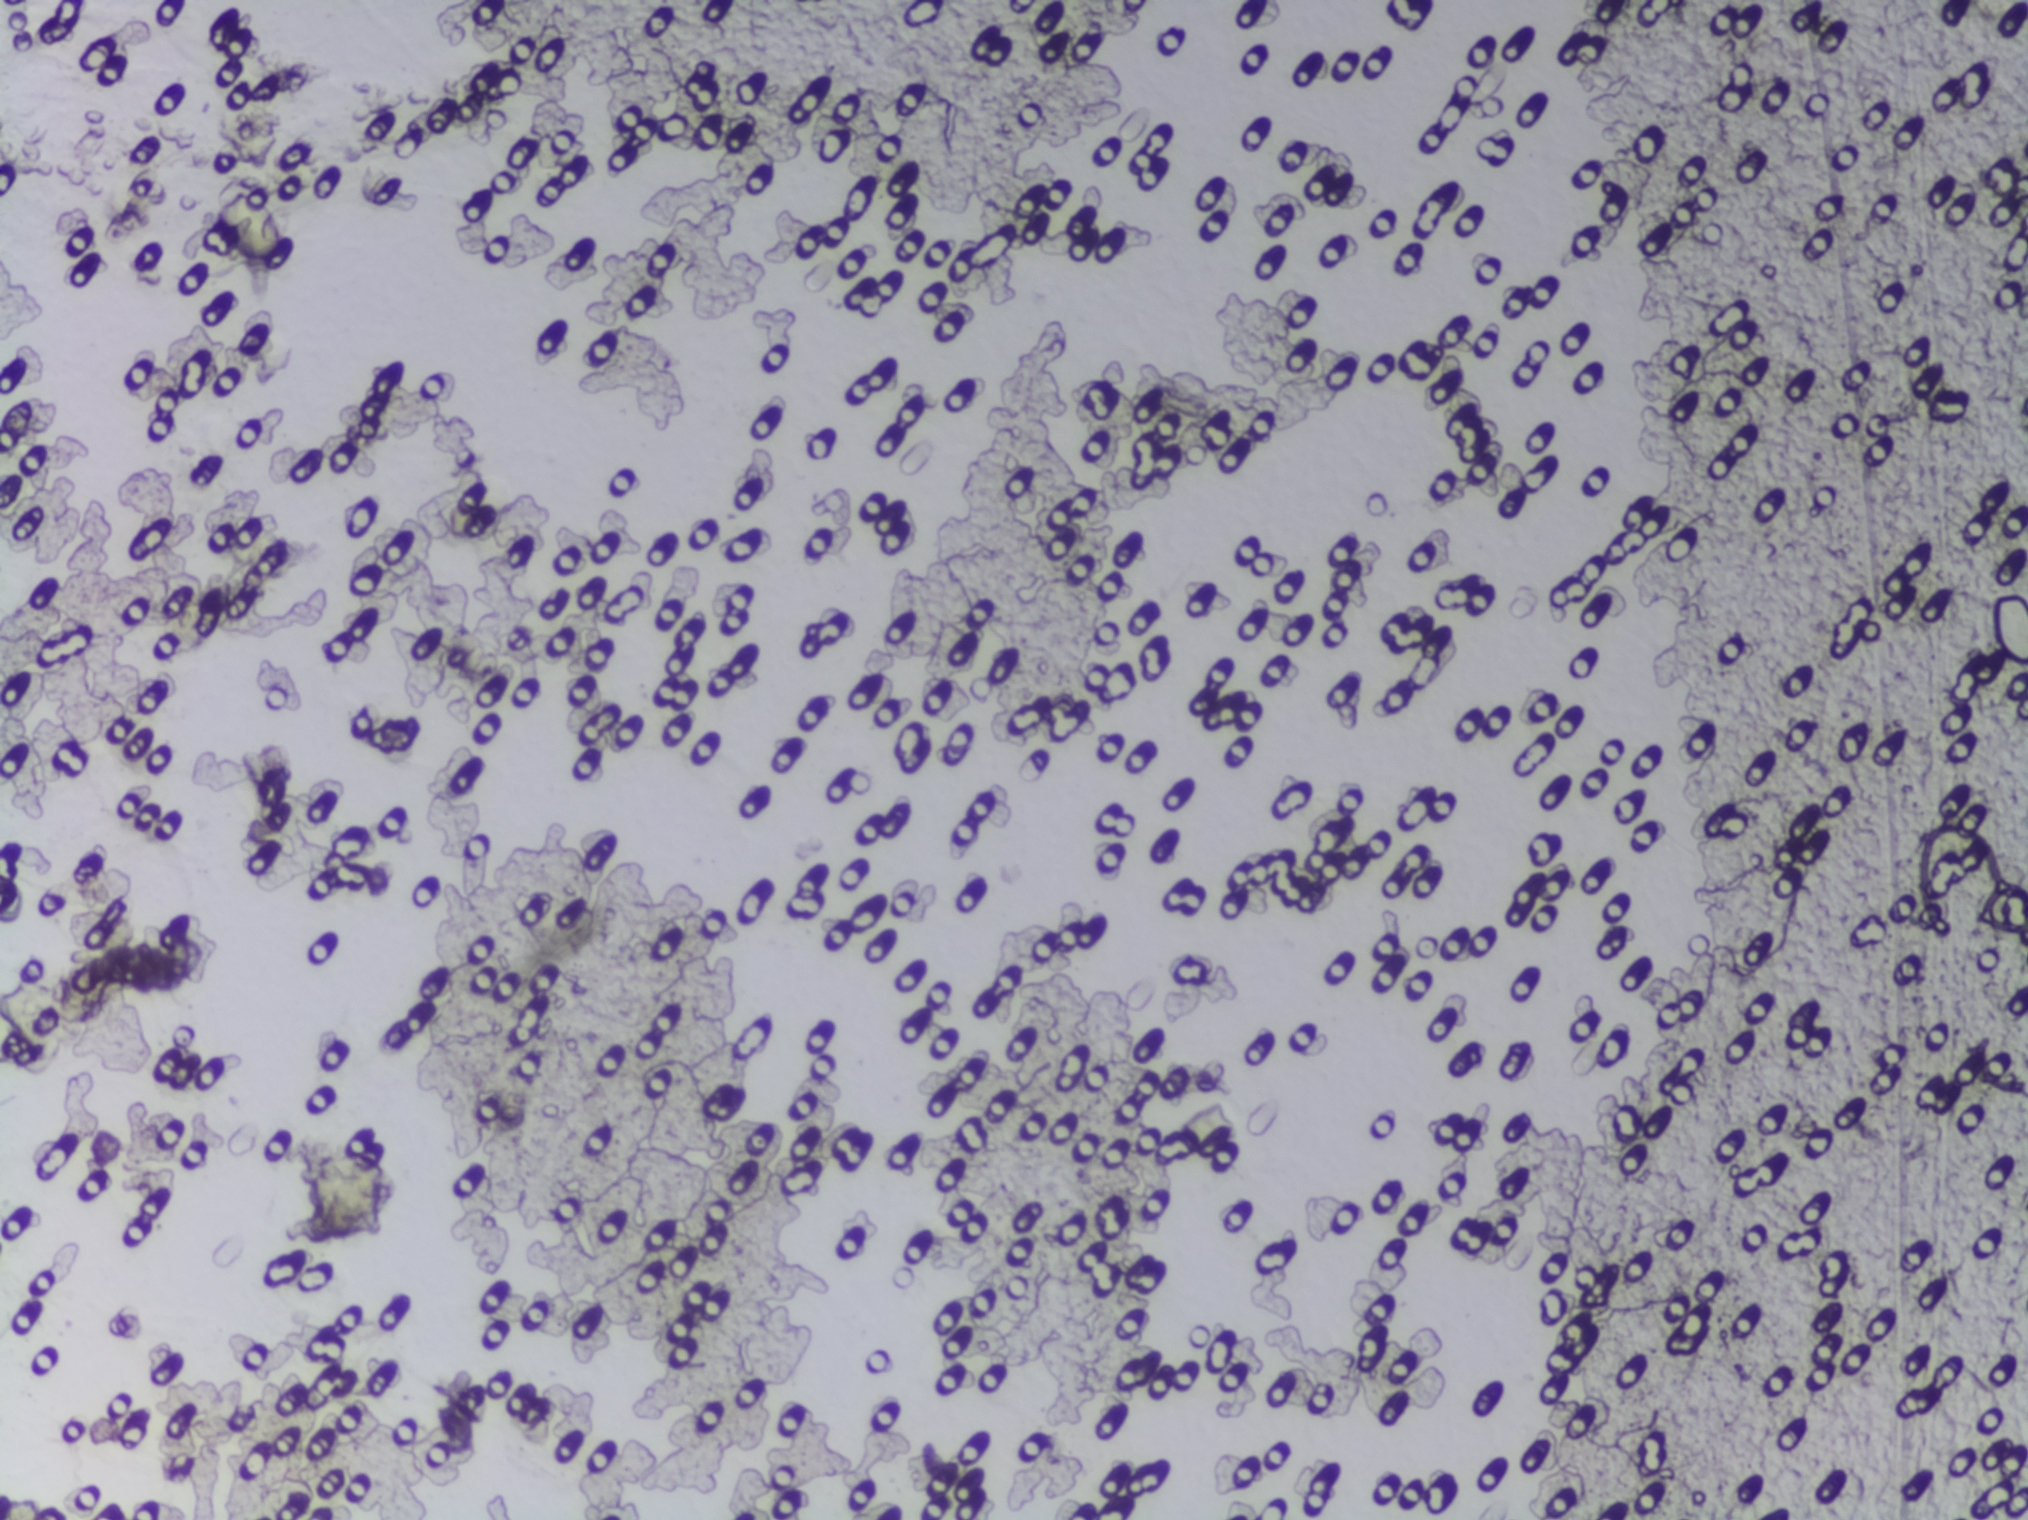
One field of view of a urine filter membrane, 4× objective, 2028 × 1520 pixels. The image covers about 1.5 × 1.1 mm of the membrane.
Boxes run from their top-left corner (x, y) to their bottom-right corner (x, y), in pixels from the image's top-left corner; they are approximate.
The expert annotation marks no Schistosoma egg in this field of view.